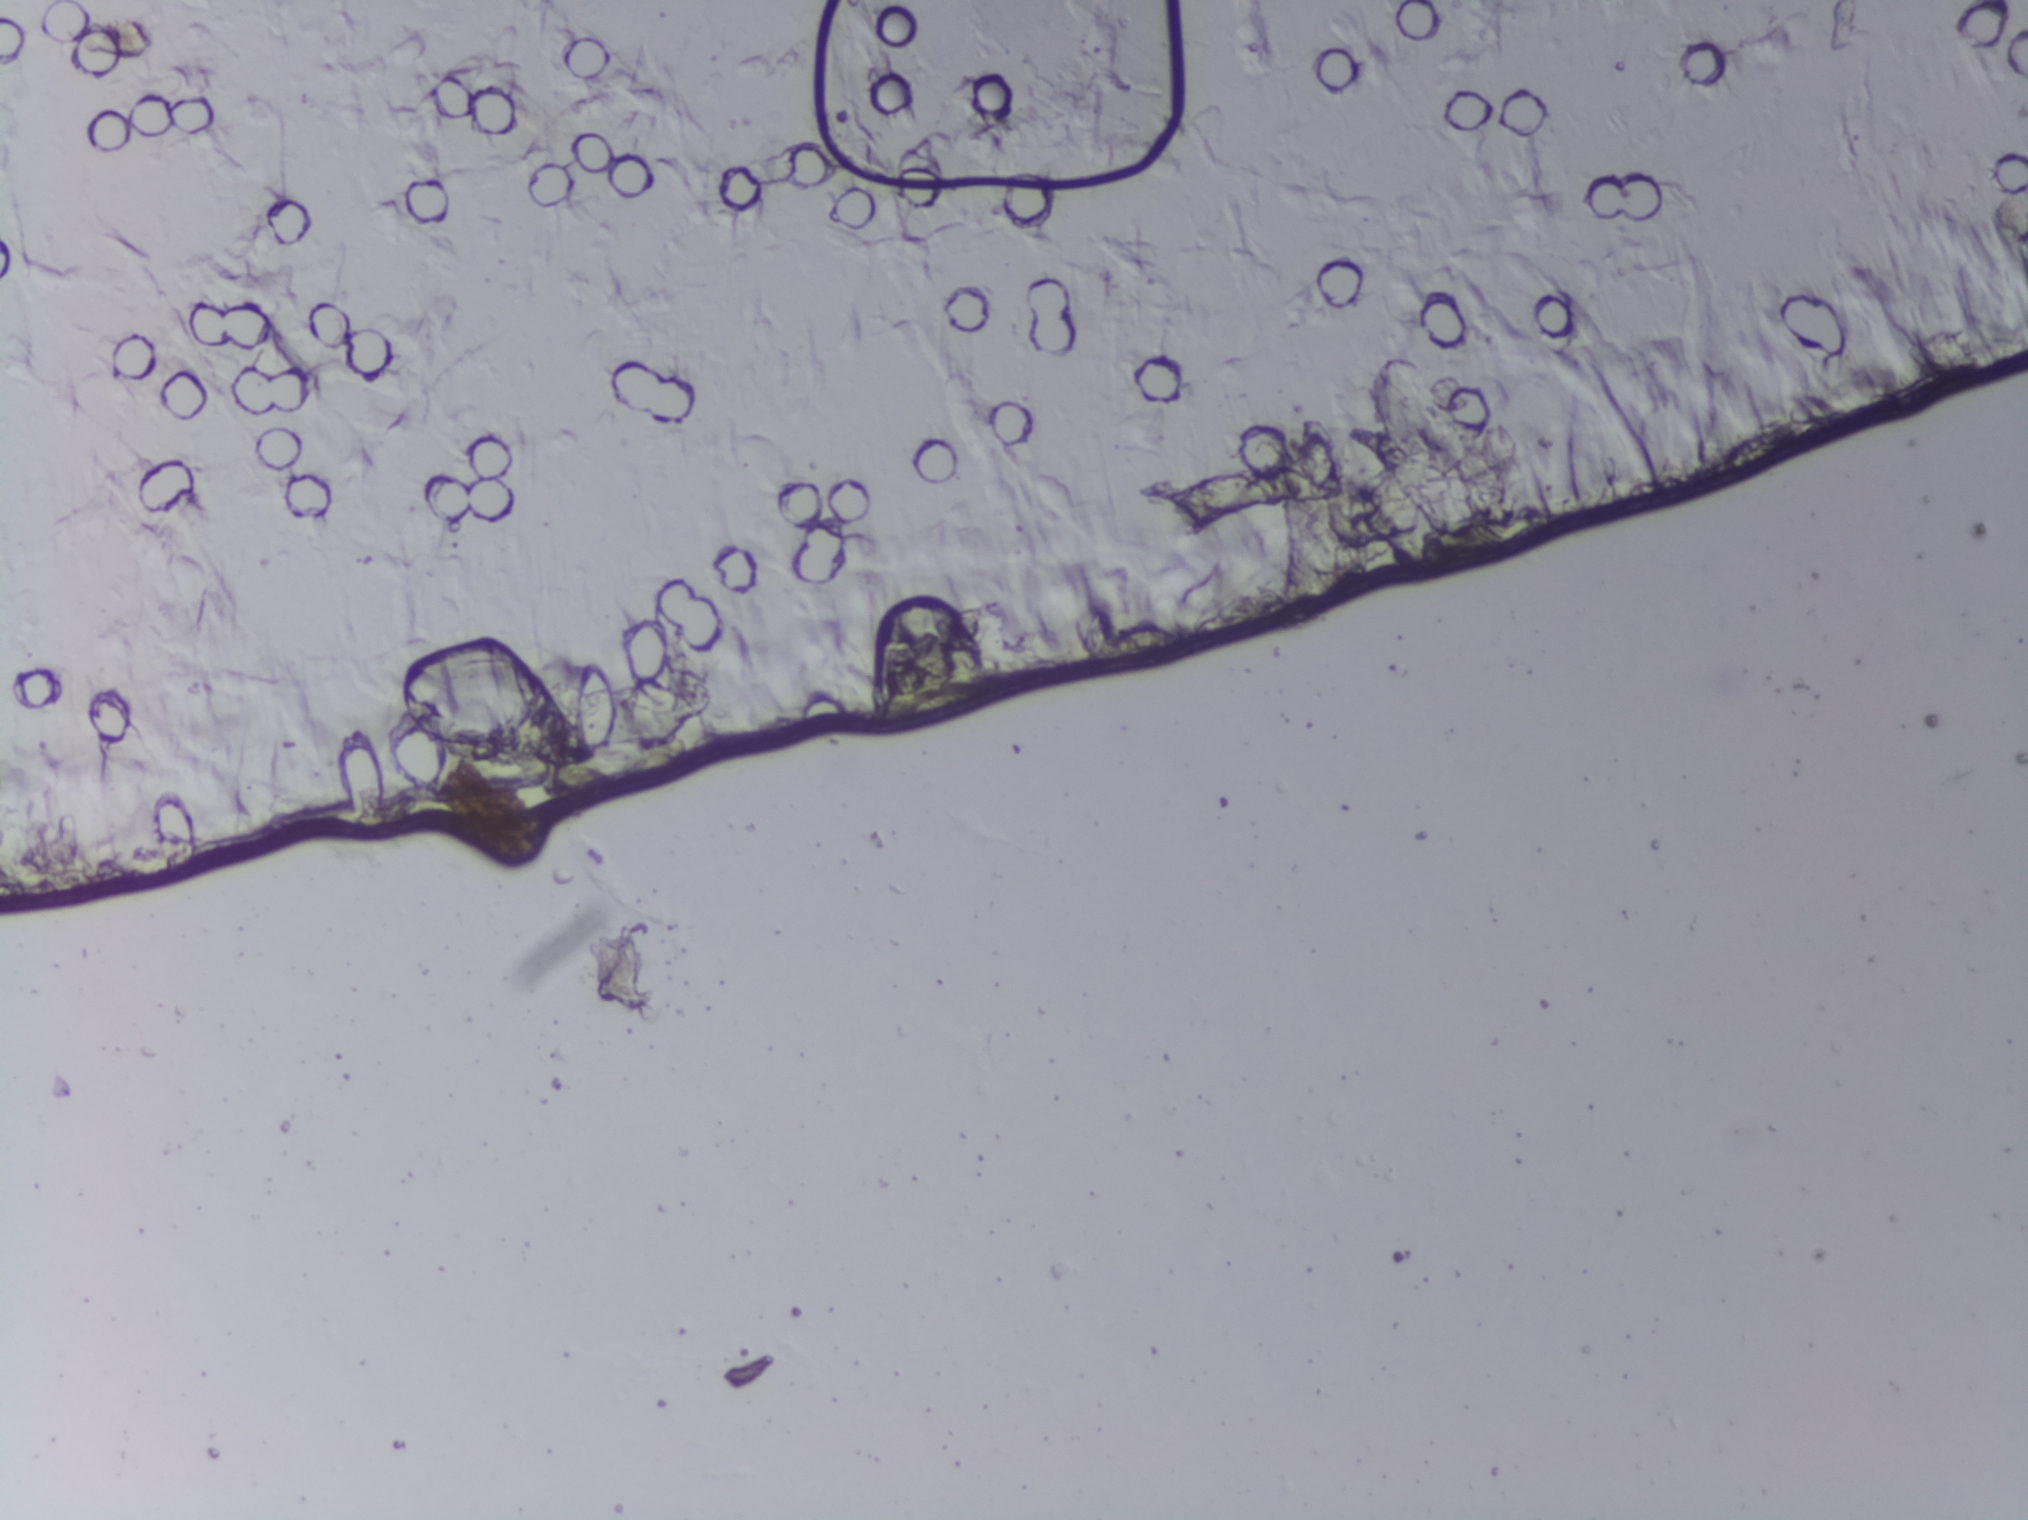
Urine filter membrane photographed through a 4× microscope objective. The field of view is about 1.5 mm × 1.1 mm.
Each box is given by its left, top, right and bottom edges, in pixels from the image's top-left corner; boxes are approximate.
No area of this image was outlined as a Schistosoma egg.